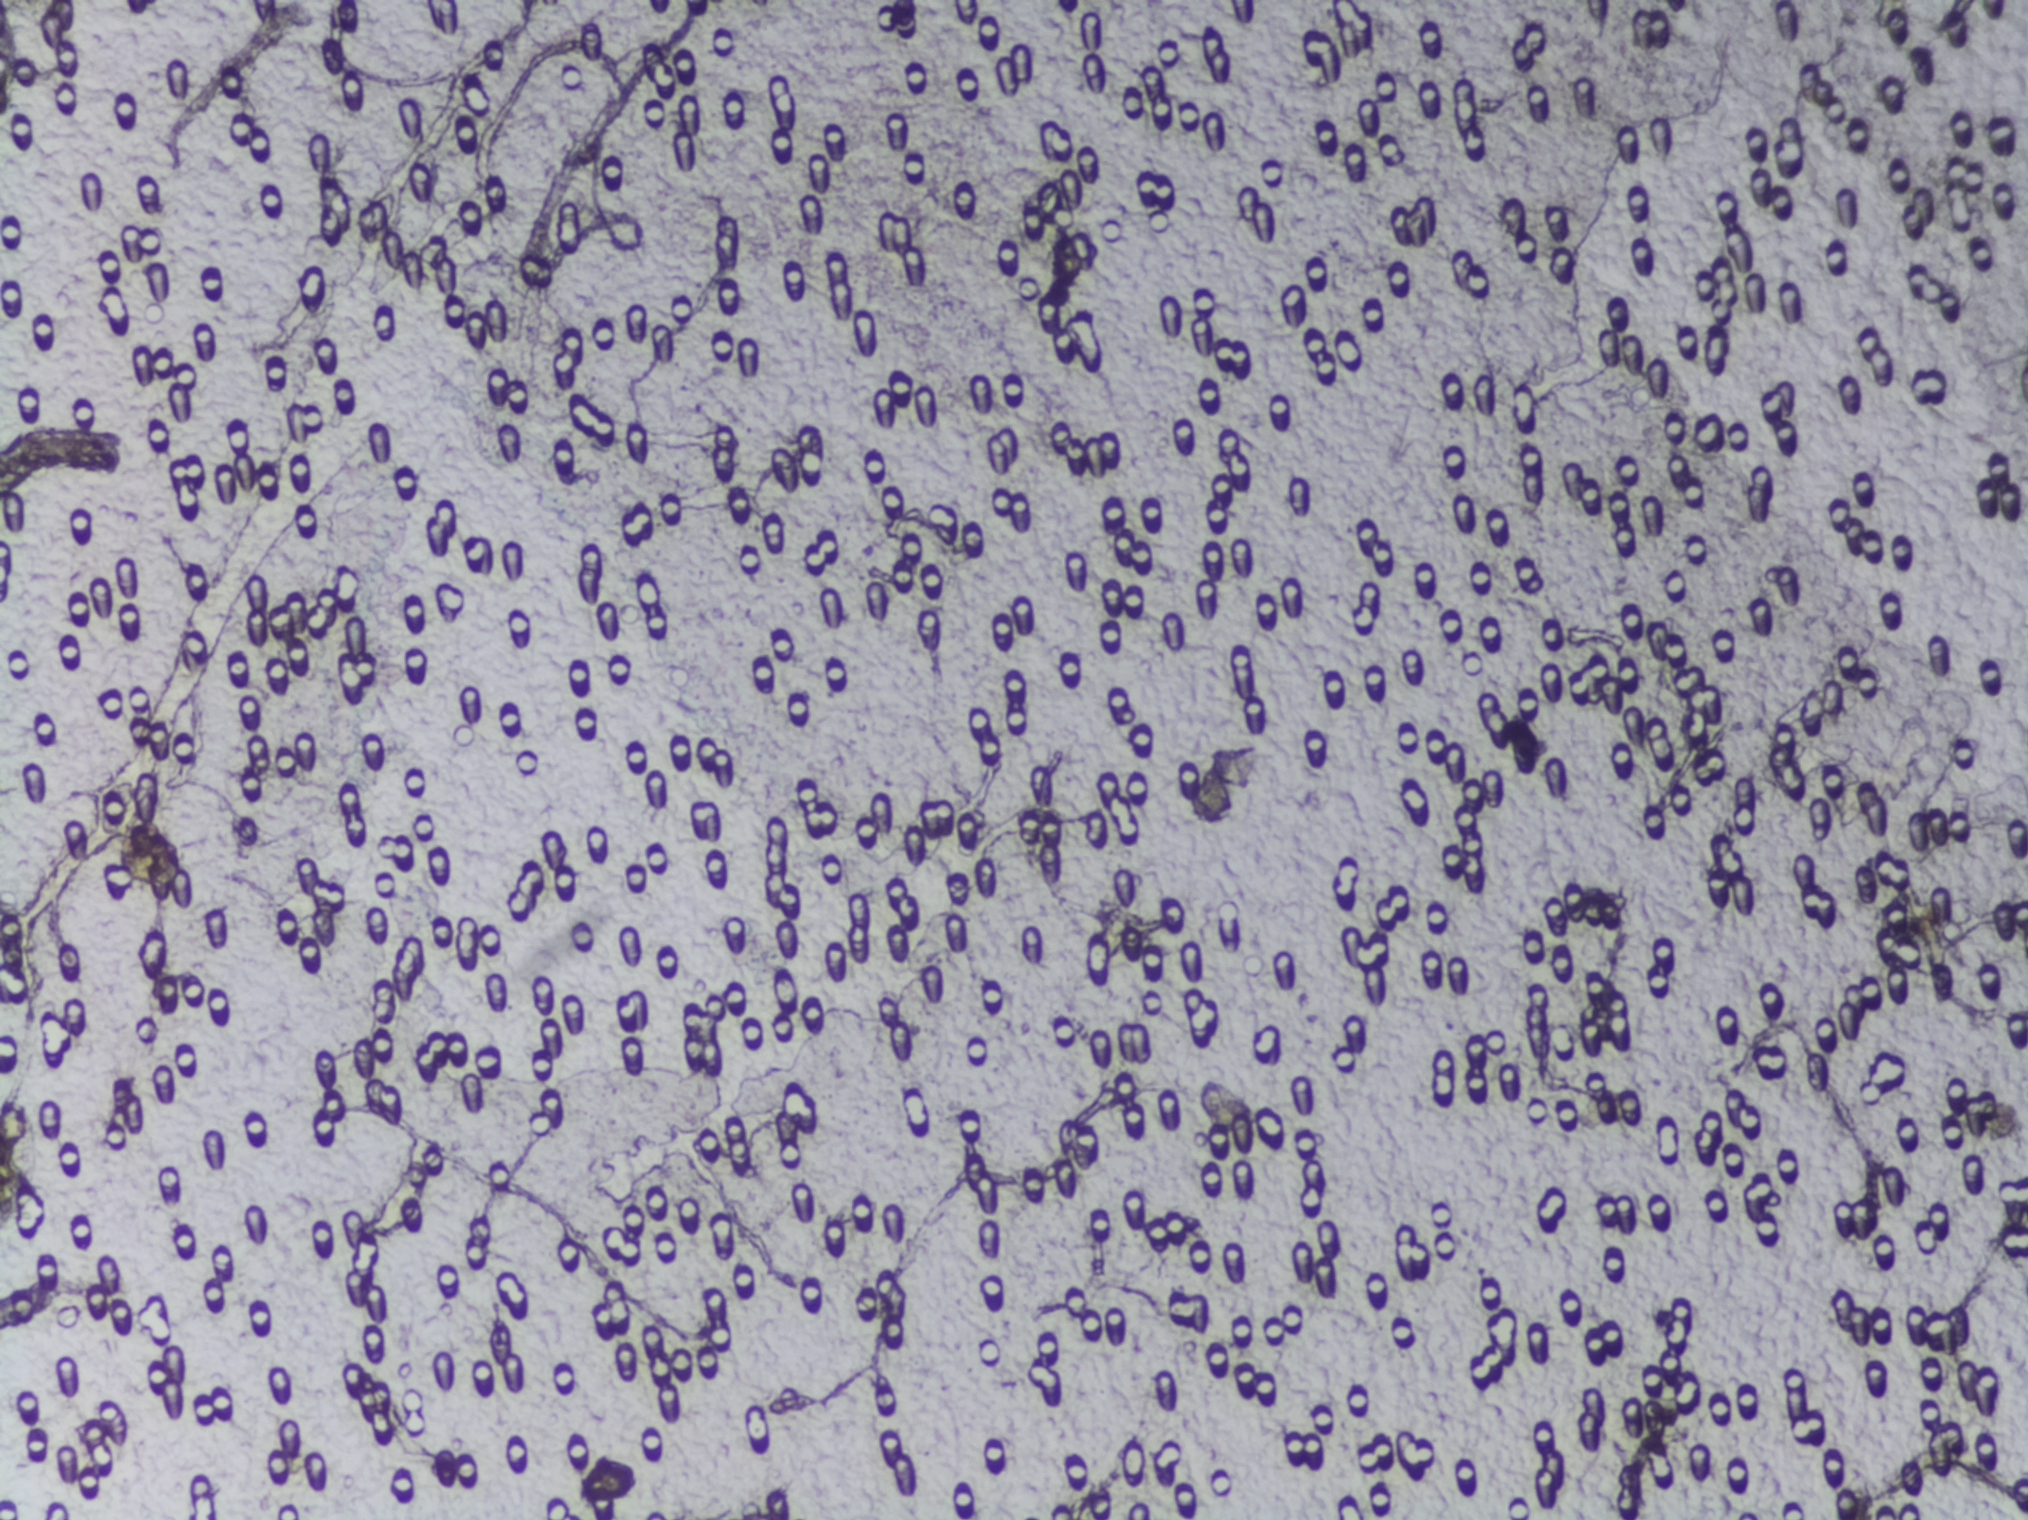
One field of view of a urine filter membrane, 4× objective, 2028 × 1520 pixels. The image covers about 1.5 × 1.1 mm of the membrane.
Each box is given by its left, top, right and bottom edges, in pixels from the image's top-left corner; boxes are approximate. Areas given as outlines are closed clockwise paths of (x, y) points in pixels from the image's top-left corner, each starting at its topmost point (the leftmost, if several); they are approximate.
No area of this image was outlined as a Schistosoma egg.